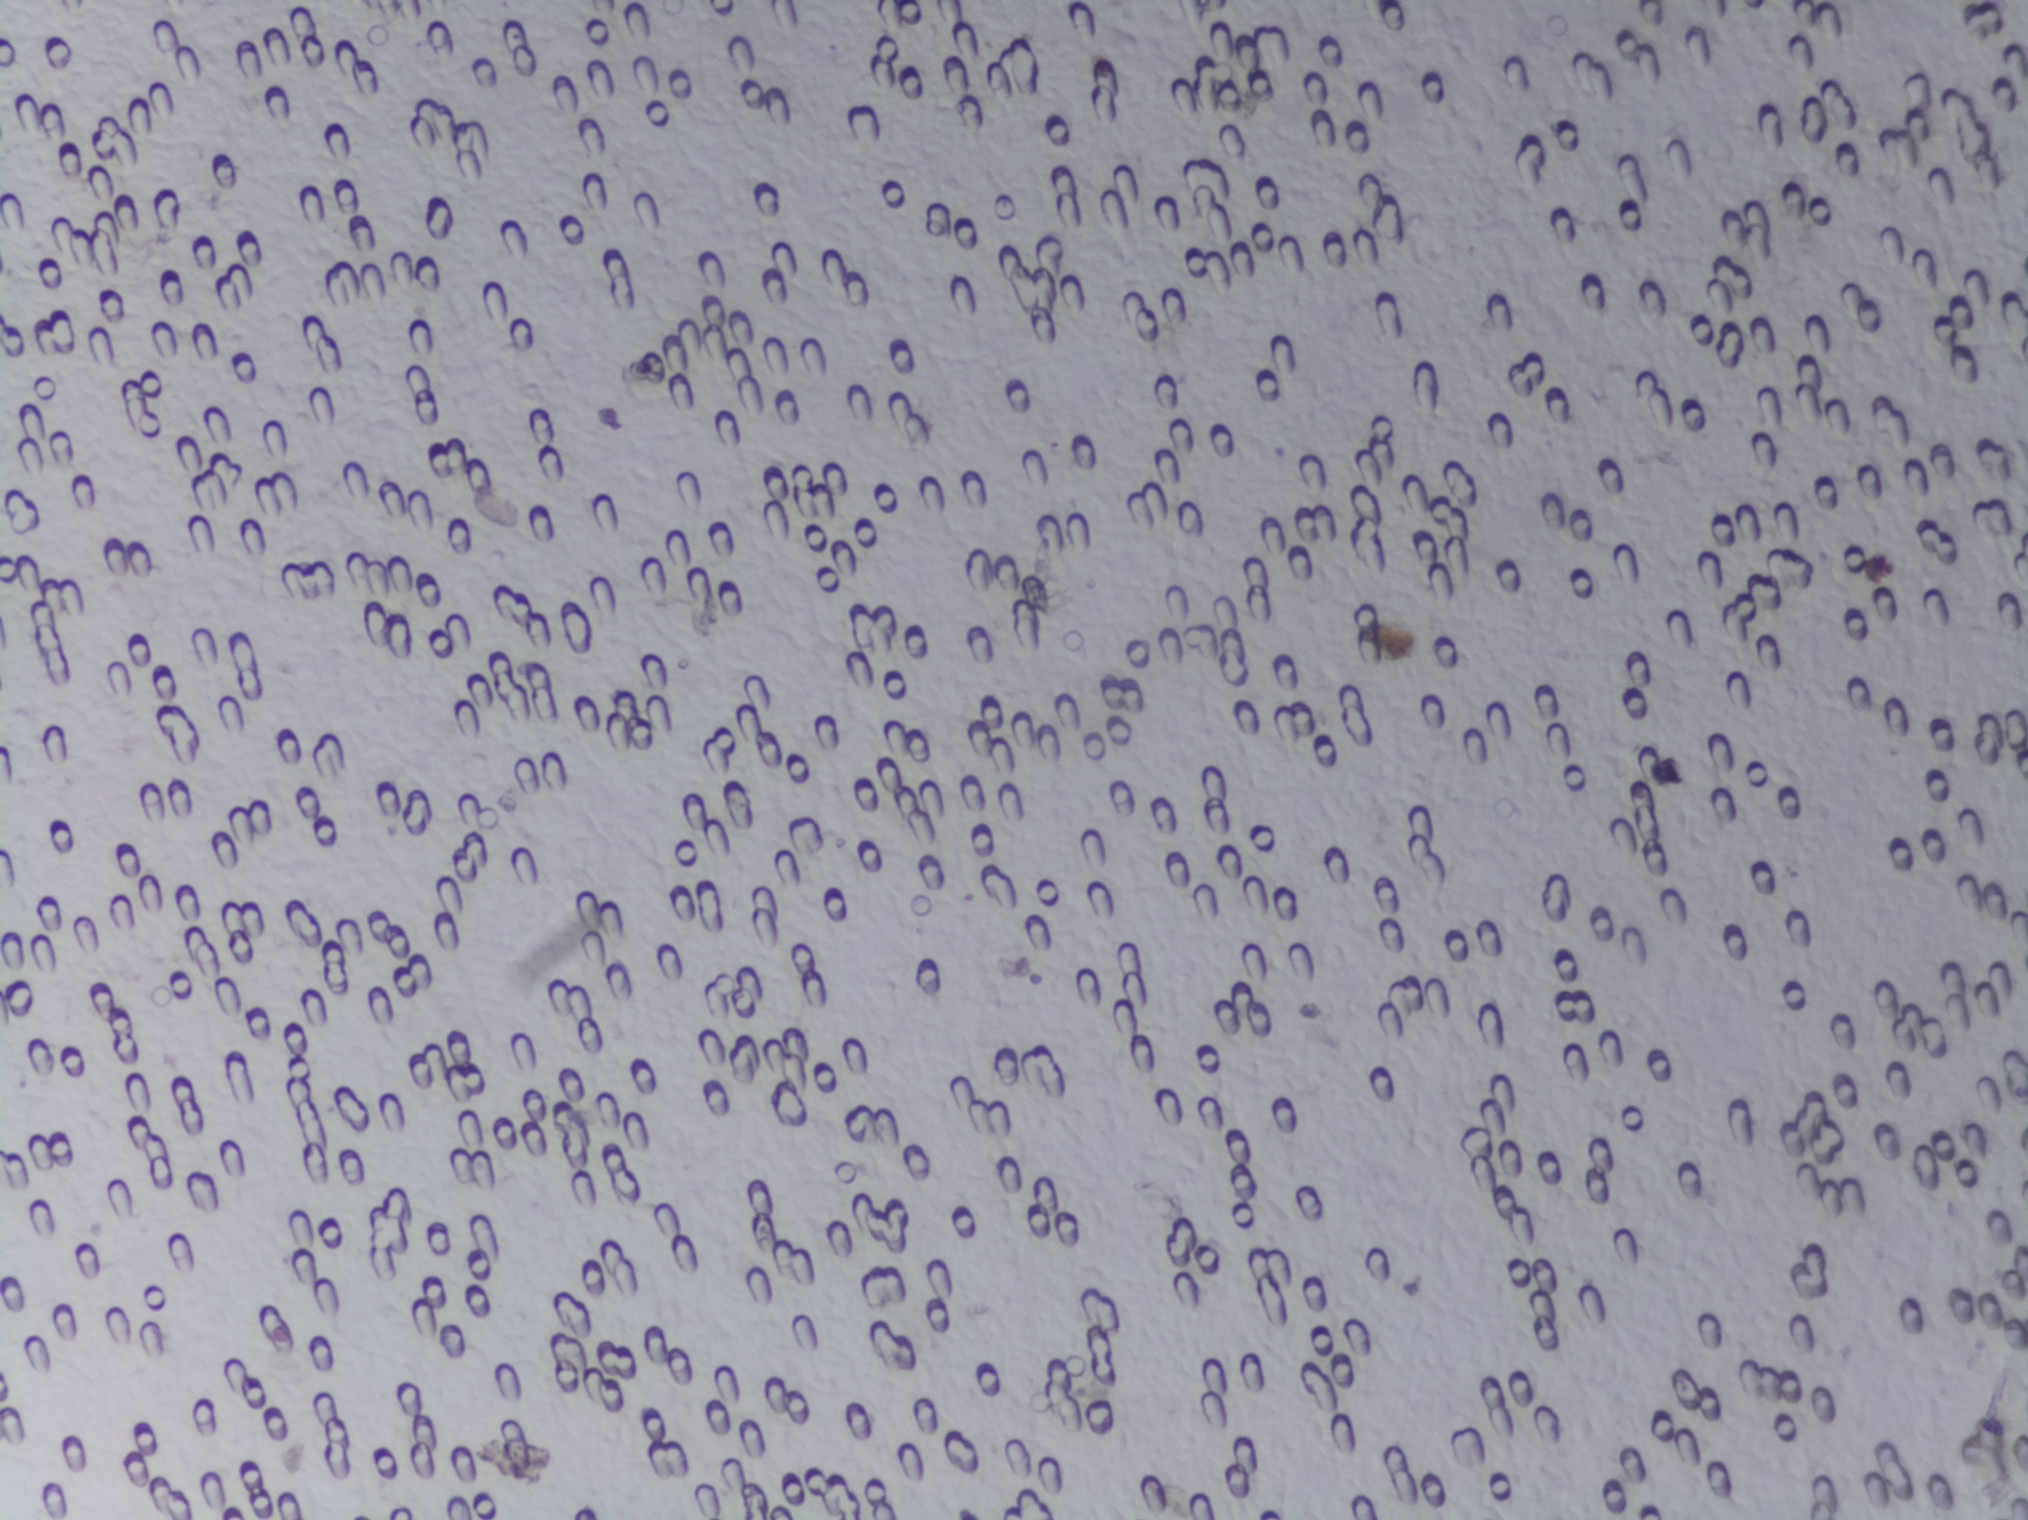
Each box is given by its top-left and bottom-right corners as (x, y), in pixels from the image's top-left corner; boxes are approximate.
The expert annotation outlines no Schistosoma egg in this image.
One field of view of a urine filter membrane, 4× objective, 2028 × 1520 pixels.